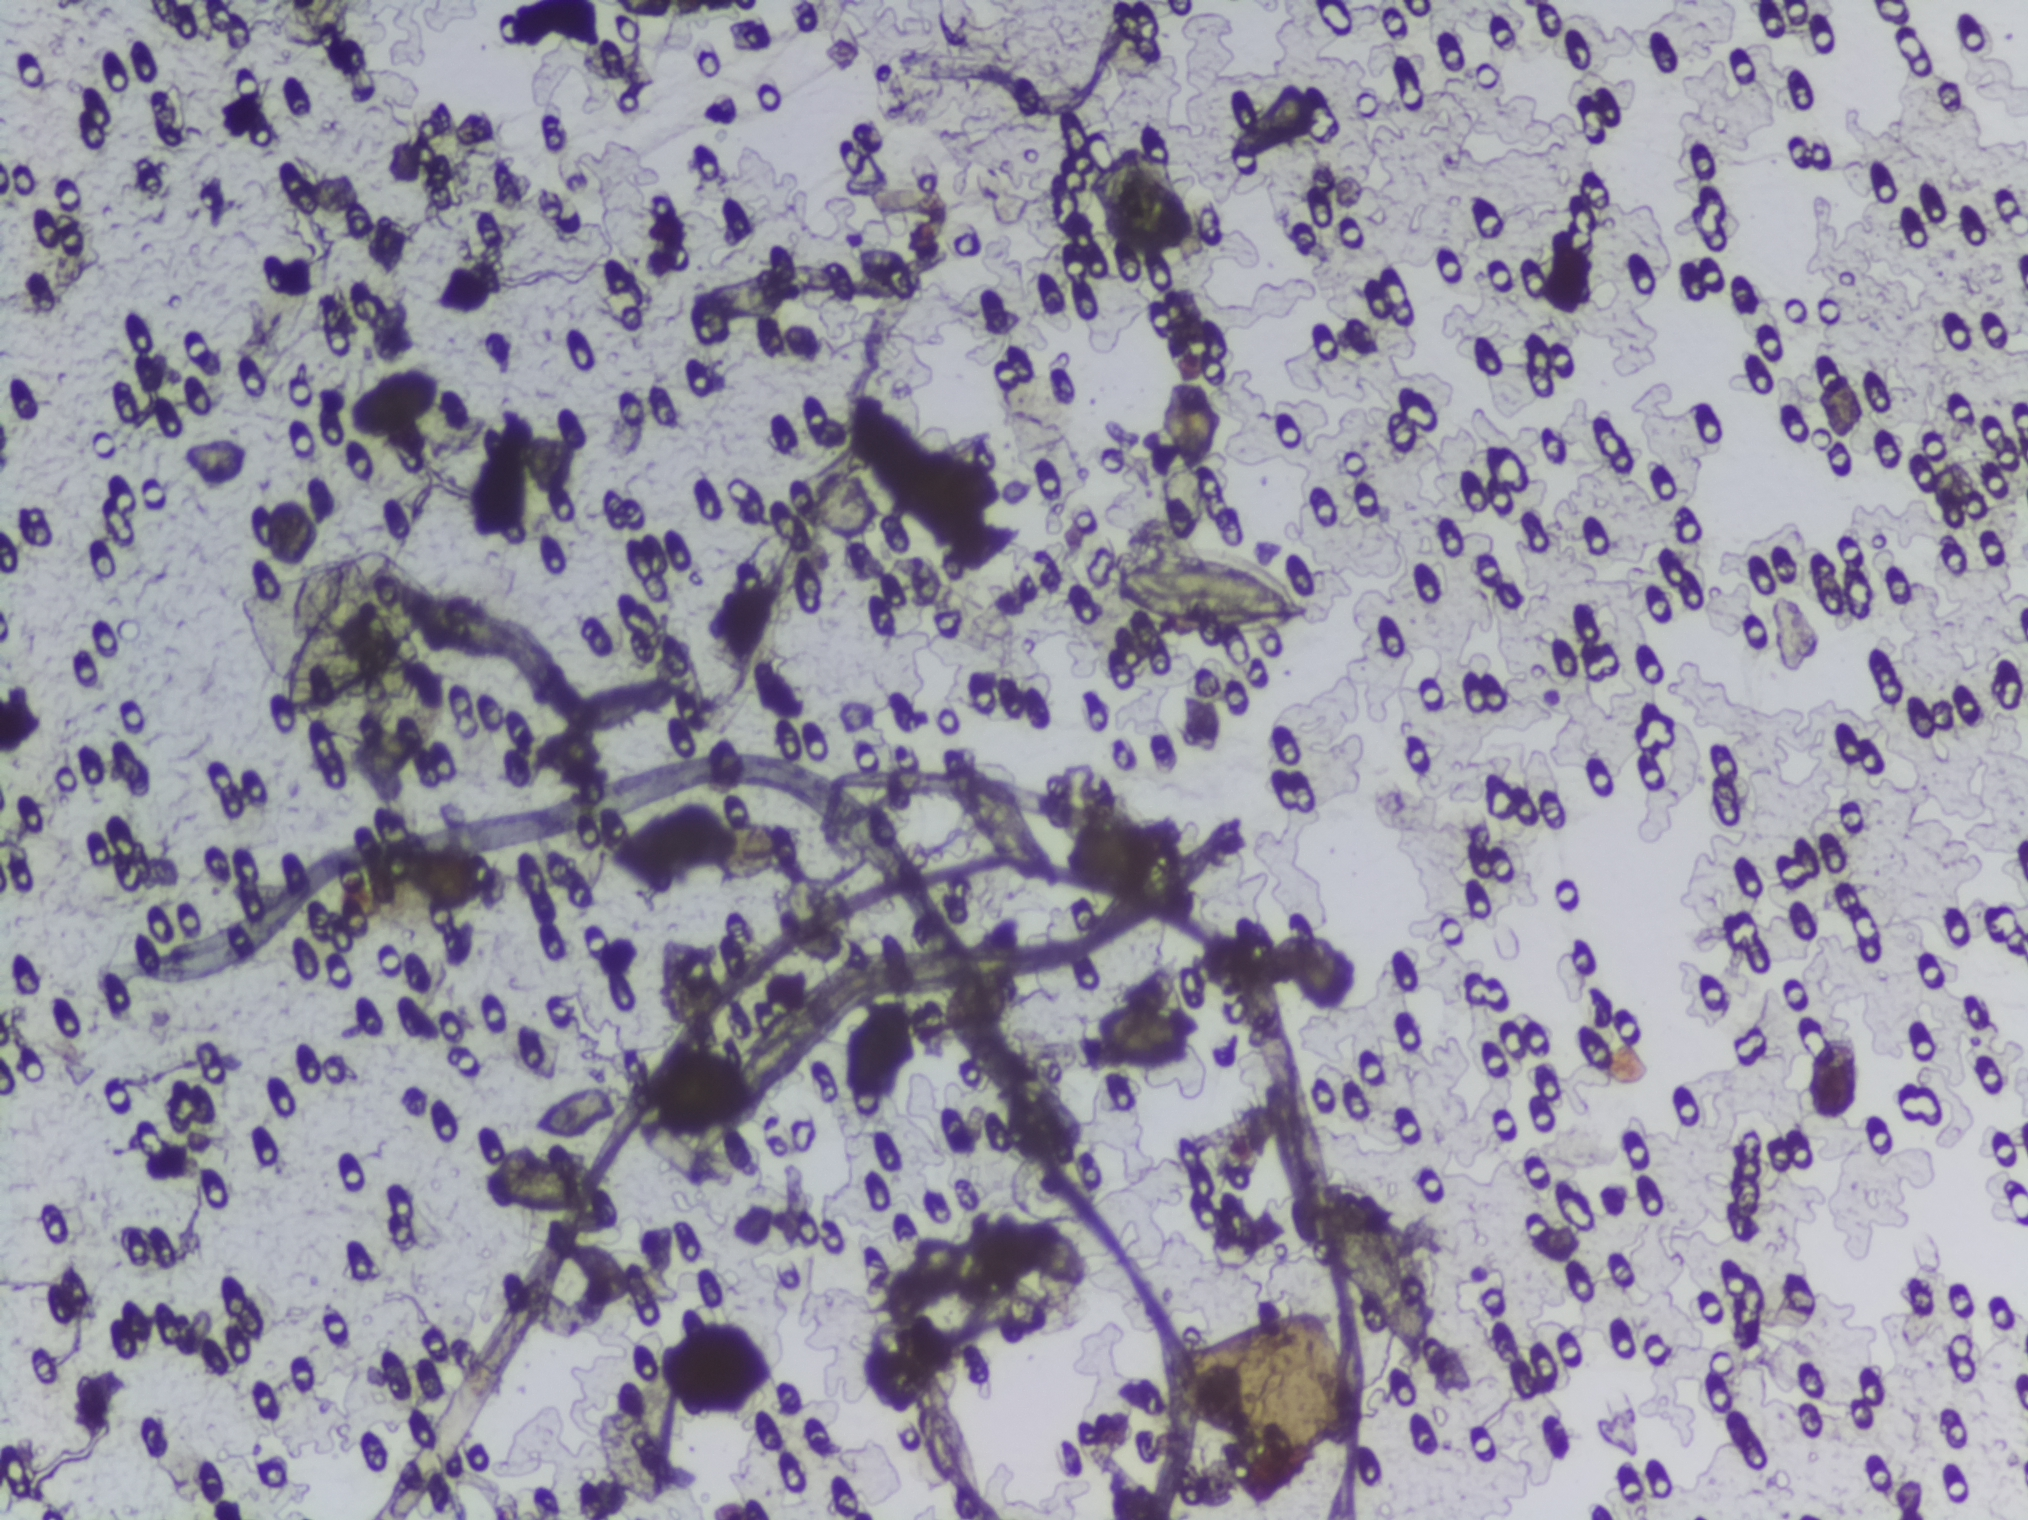
Microscope photograph (4× objective) of a membrane that a urine sample was filtered through.
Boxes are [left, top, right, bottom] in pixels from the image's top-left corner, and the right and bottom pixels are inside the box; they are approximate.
{"schistosoma_egg_areas_xyxy_px": [[1098, 528, 1312, 655]]}
About 0.7% of the image's pixels are marked (the marked pixels themselves, not the box around them). Eggs that touch can end up inside the same outlined area.